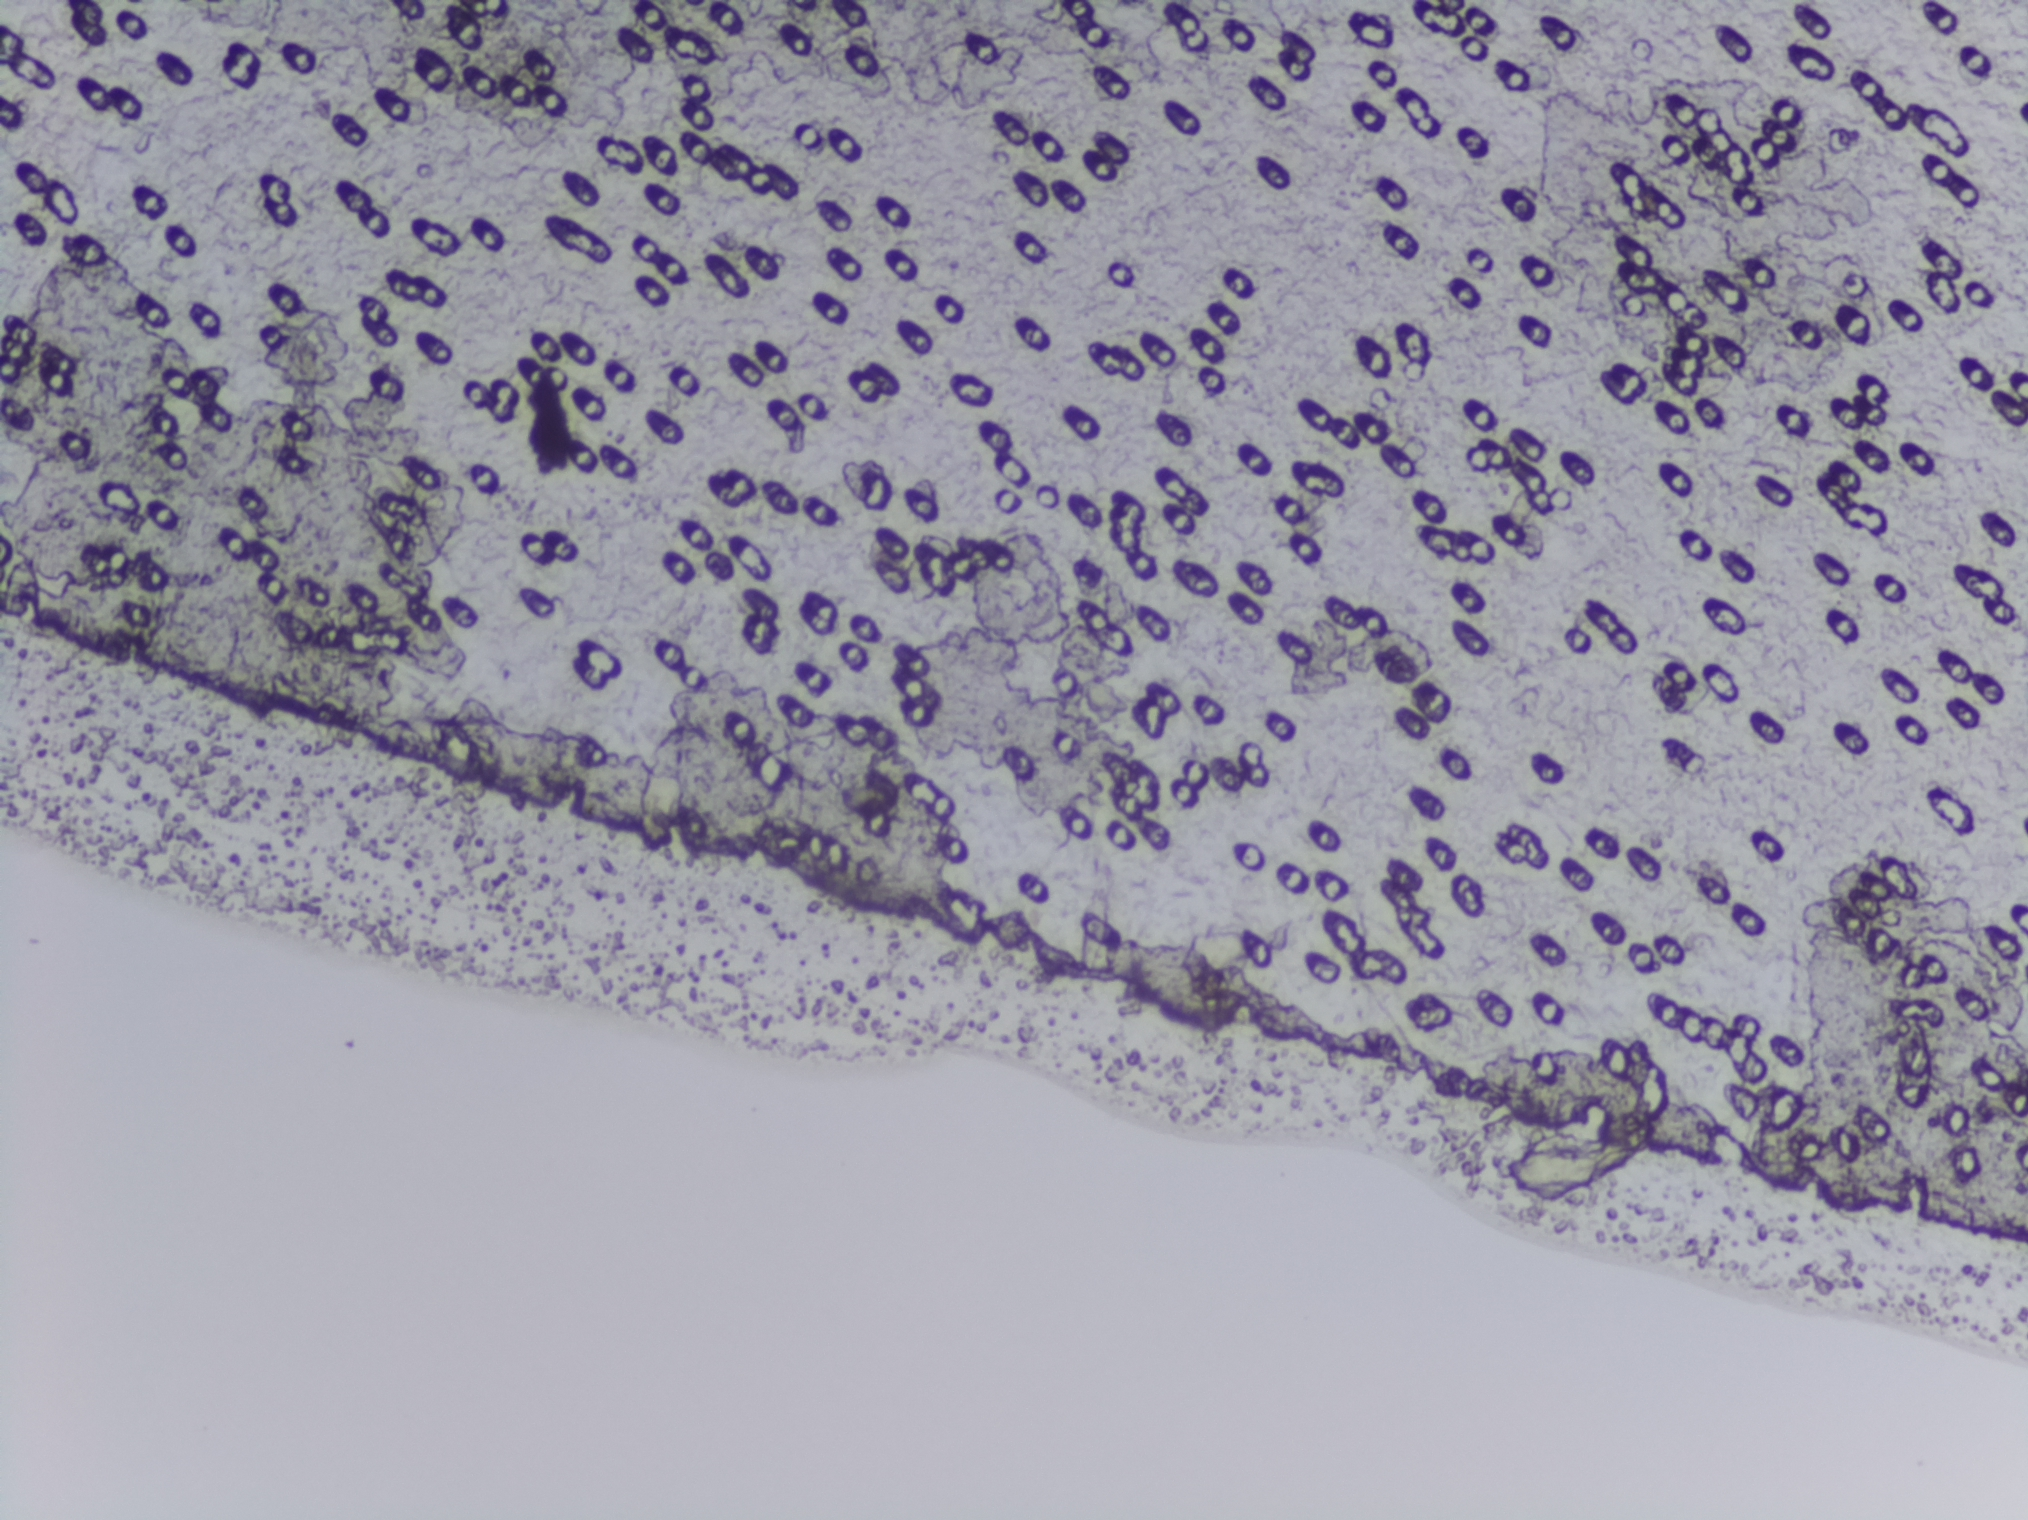
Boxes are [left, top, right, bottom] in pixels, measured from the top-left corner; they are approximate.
The expert annotation marks no Schistosoma egg in this field of view.
One field of view of a urine filter membrane, 4× objective, 2028 × 1520 pixels.